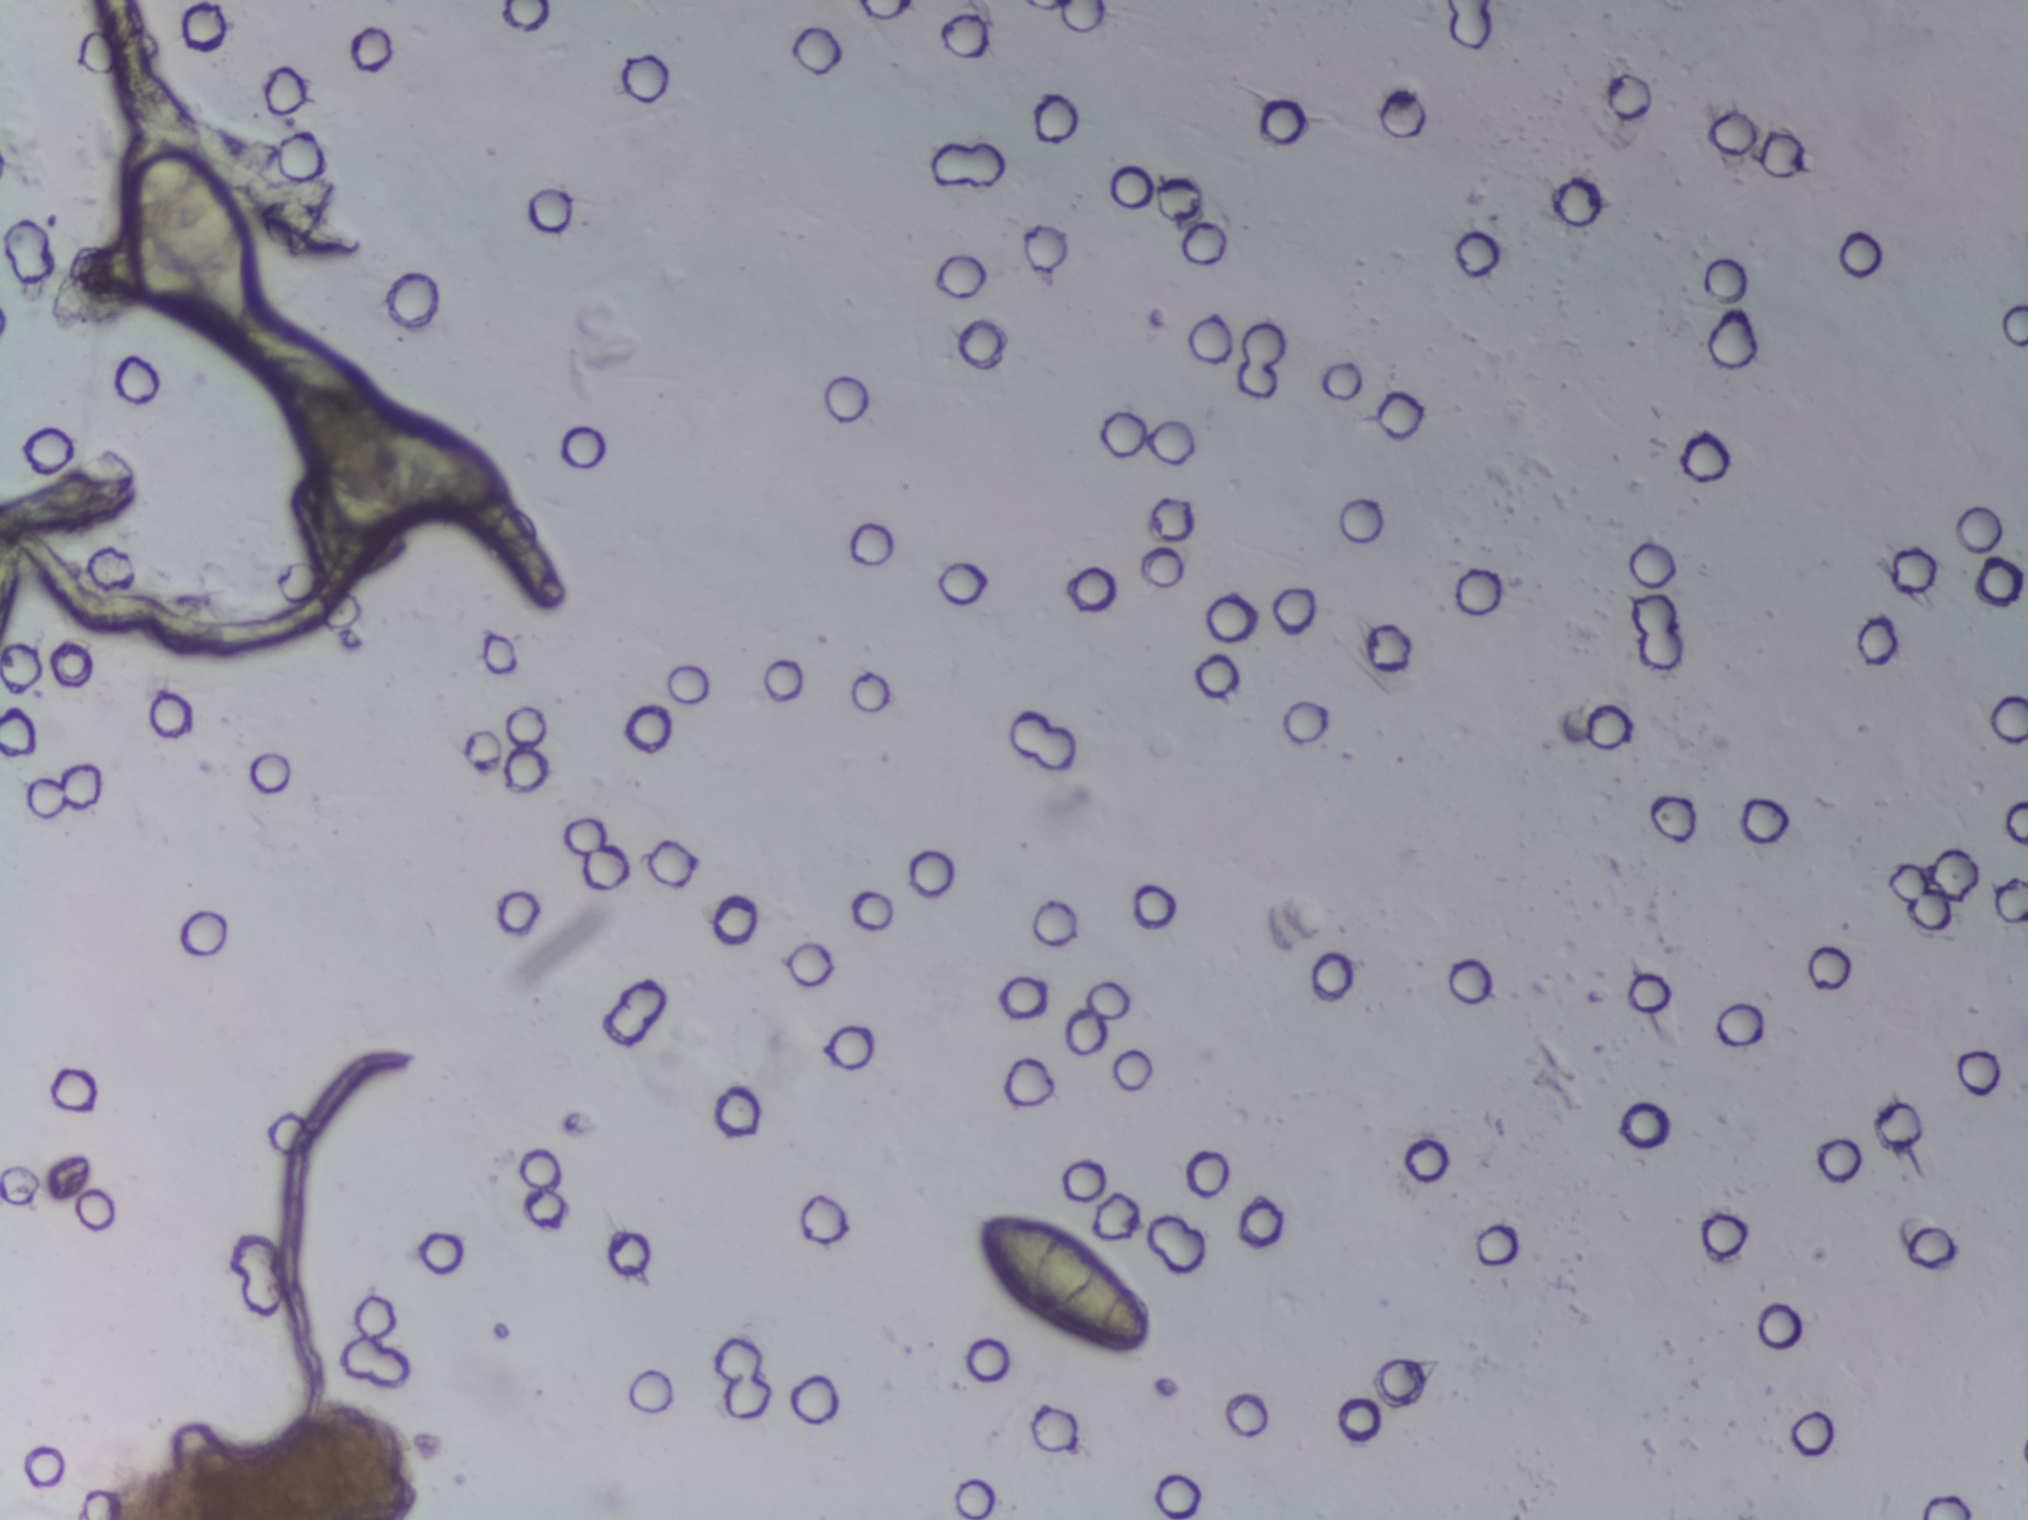
One field of view of a urine filter membrane, 4× objective, 2028 × 1520 pixels.
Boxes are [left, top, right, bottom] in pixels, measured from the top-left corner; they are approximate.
Schistosoma egg areas, outlined: [293, 427, 517, 515]; [967, 1210, 1154, 1357]. A single outlined area may contain several eggs.